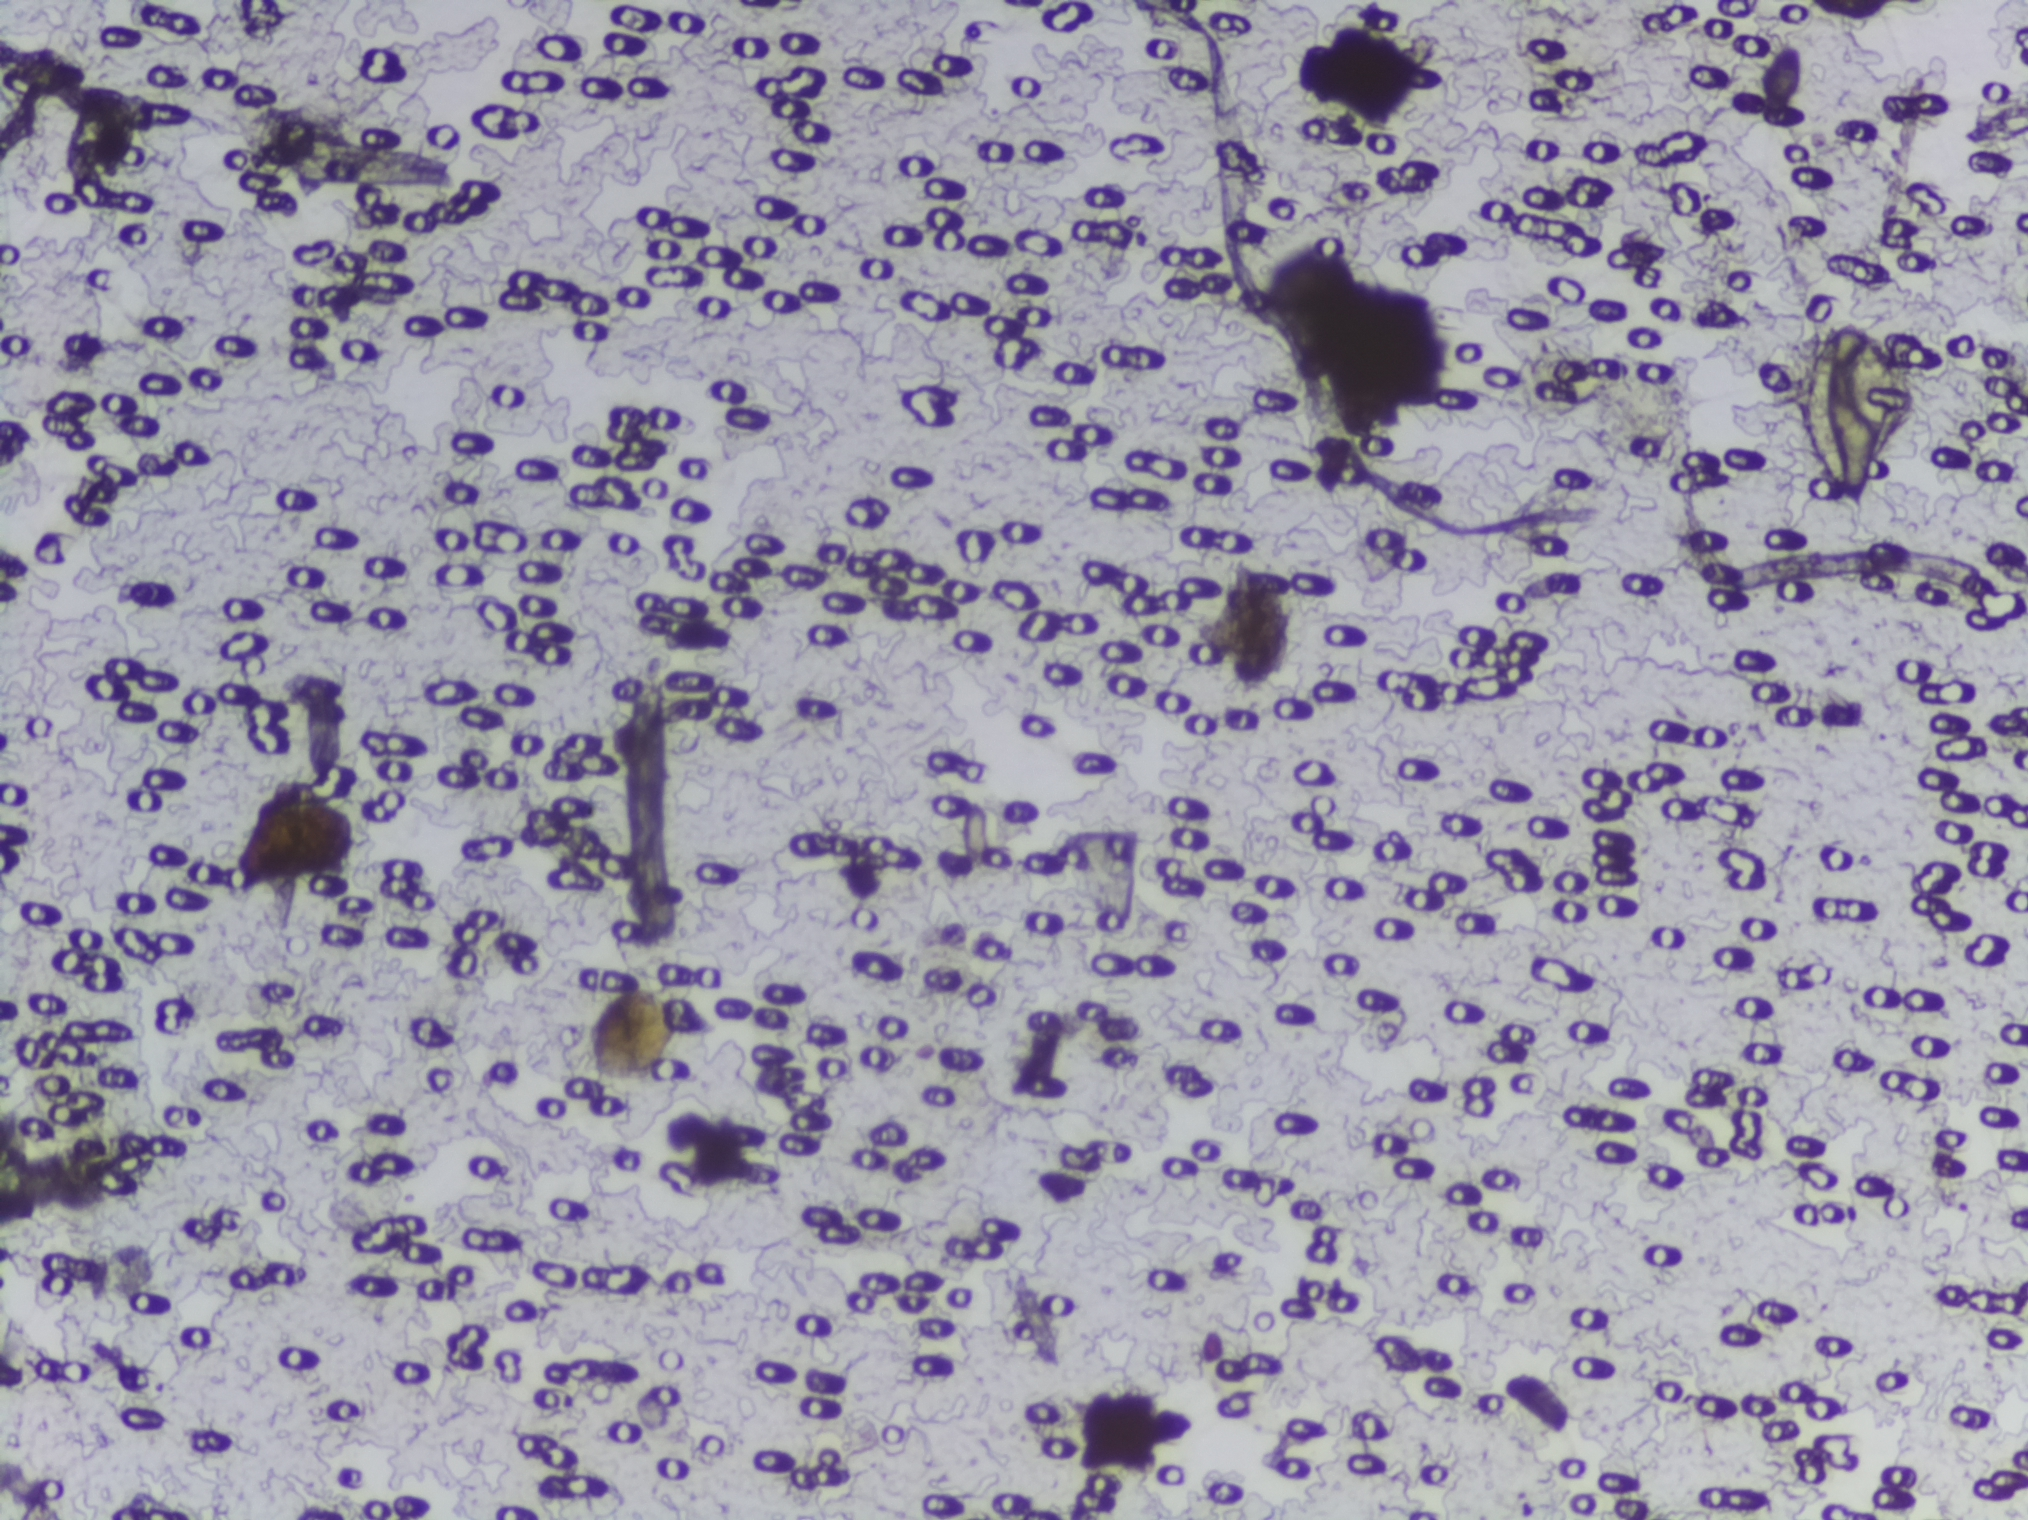
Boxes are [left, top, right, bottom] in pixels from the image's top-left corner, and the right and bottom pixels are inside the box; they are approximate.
{"schistosoma_egg_areas_xyxy_px": [[1791, 312, 1918, 515]]}
The marked pixels themselves, not the box around them, cover about 0.6% of the image. An outlined area can hold more than one egg.
Urine filtration membrane under a 4× objective, photographed by an automated digital microscope.